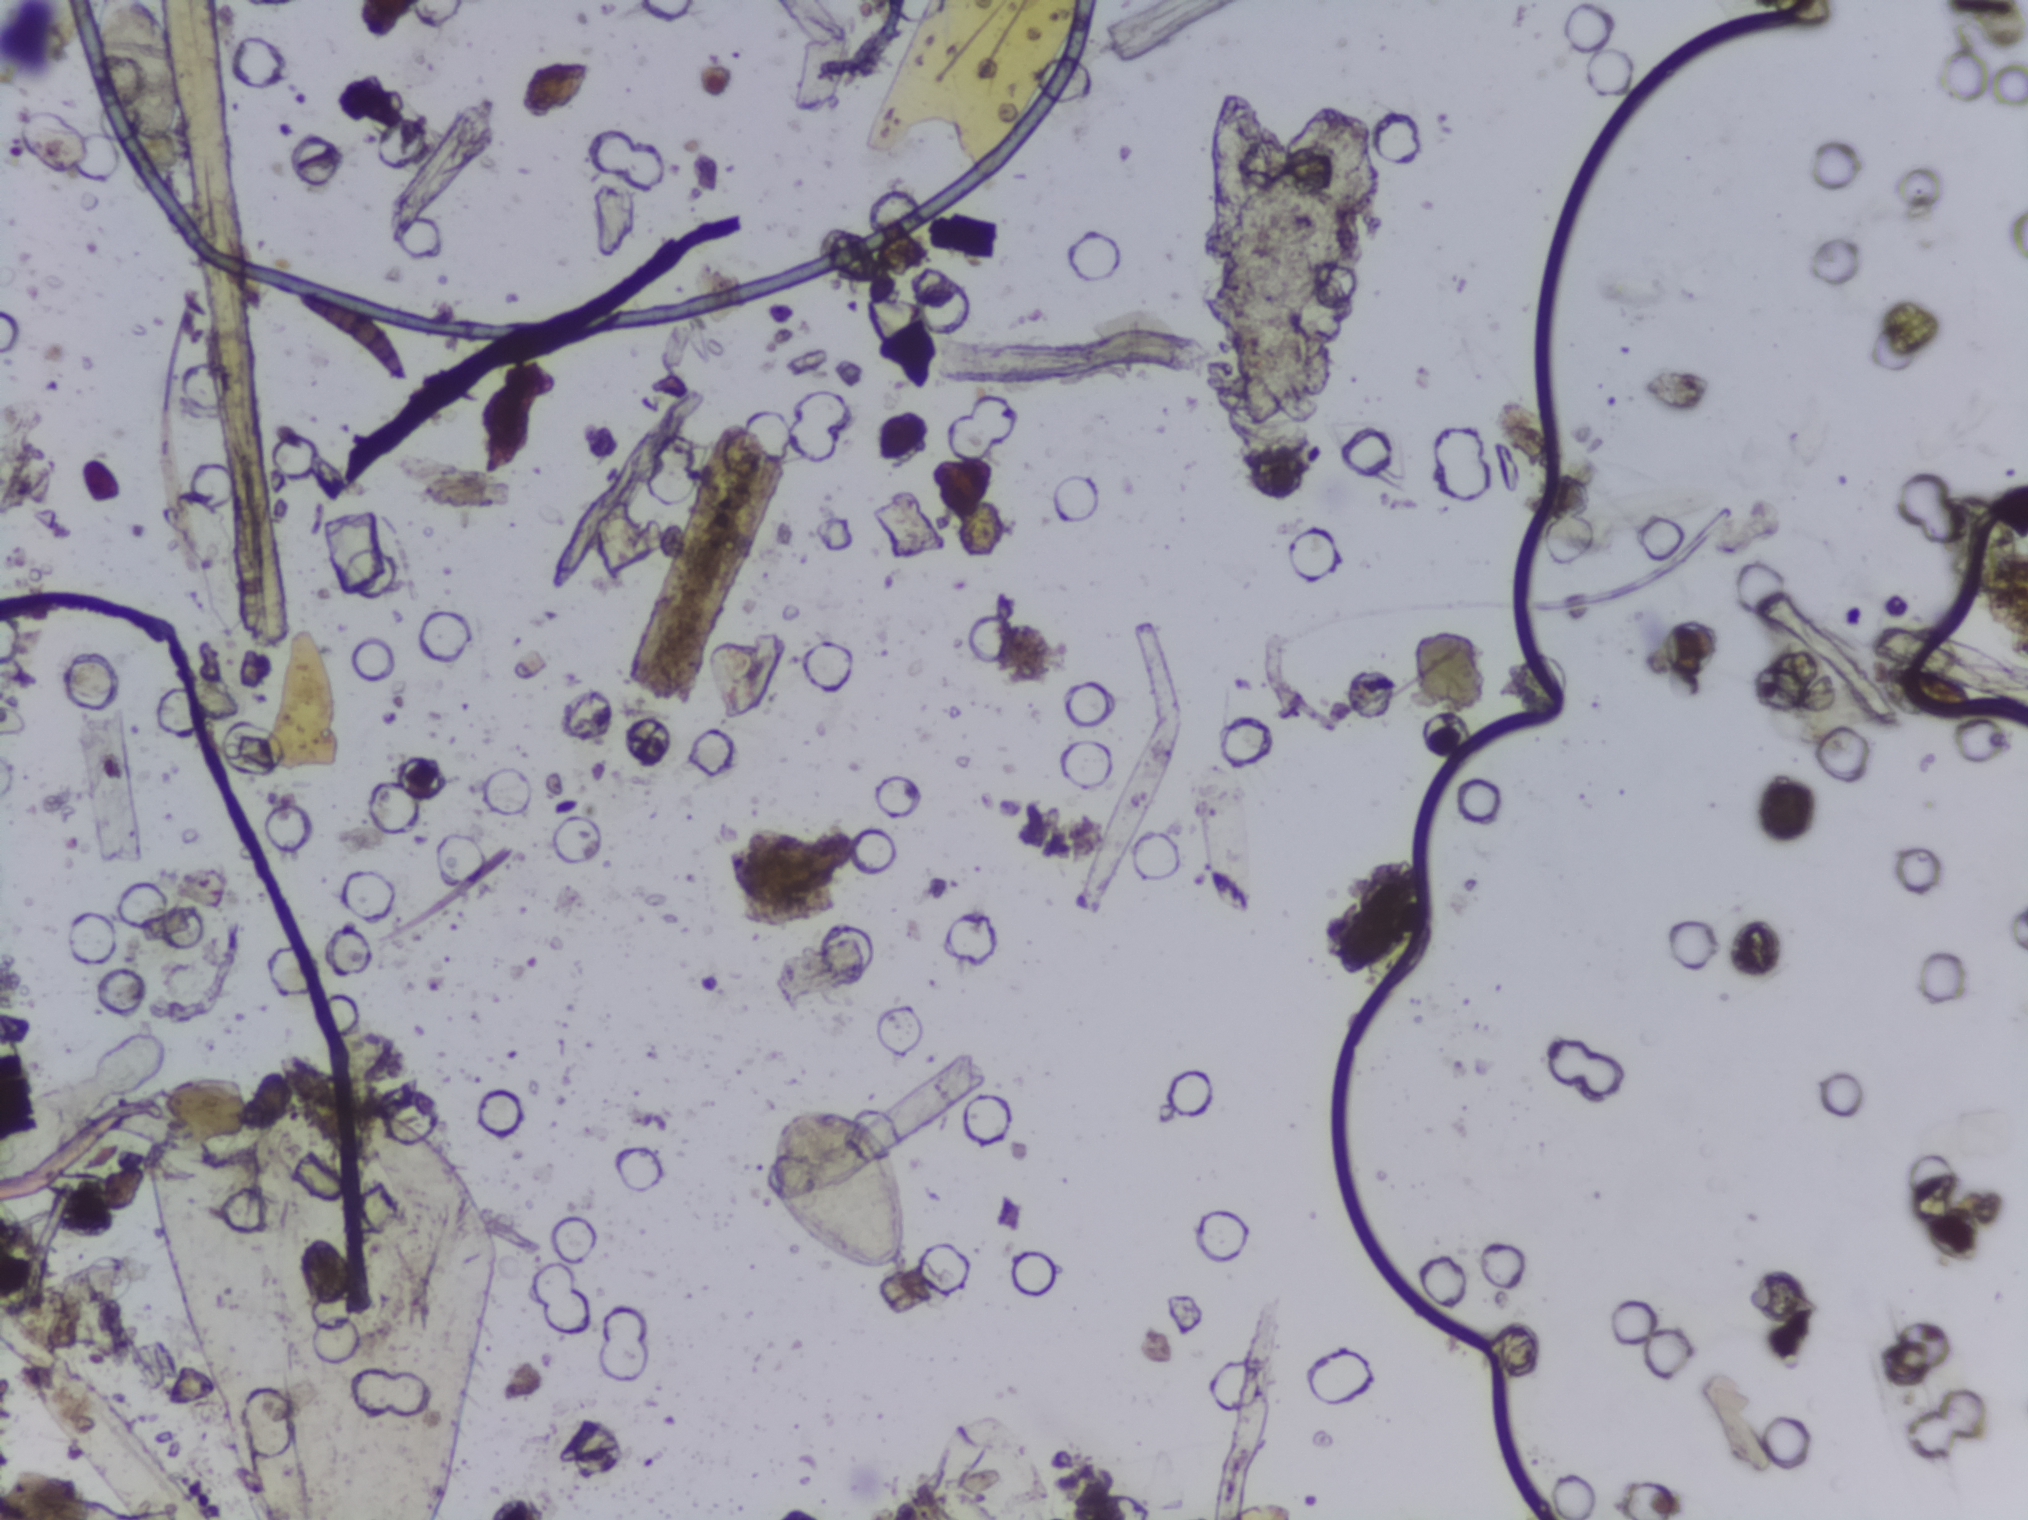
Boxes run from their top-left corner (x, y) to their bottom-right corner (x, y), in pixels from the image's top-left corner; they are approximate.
Schistosoma eggs are outlined in the expert annotation at (91, 0) to (184, 142) (reaching the top edge of the frame) and (762, 1108) to (908, 1272) (left to right). Eggs that touch can end up inside the same outlined area.
Urine filtration membrane under a 4× objective, photographed by an automated digital microscope.